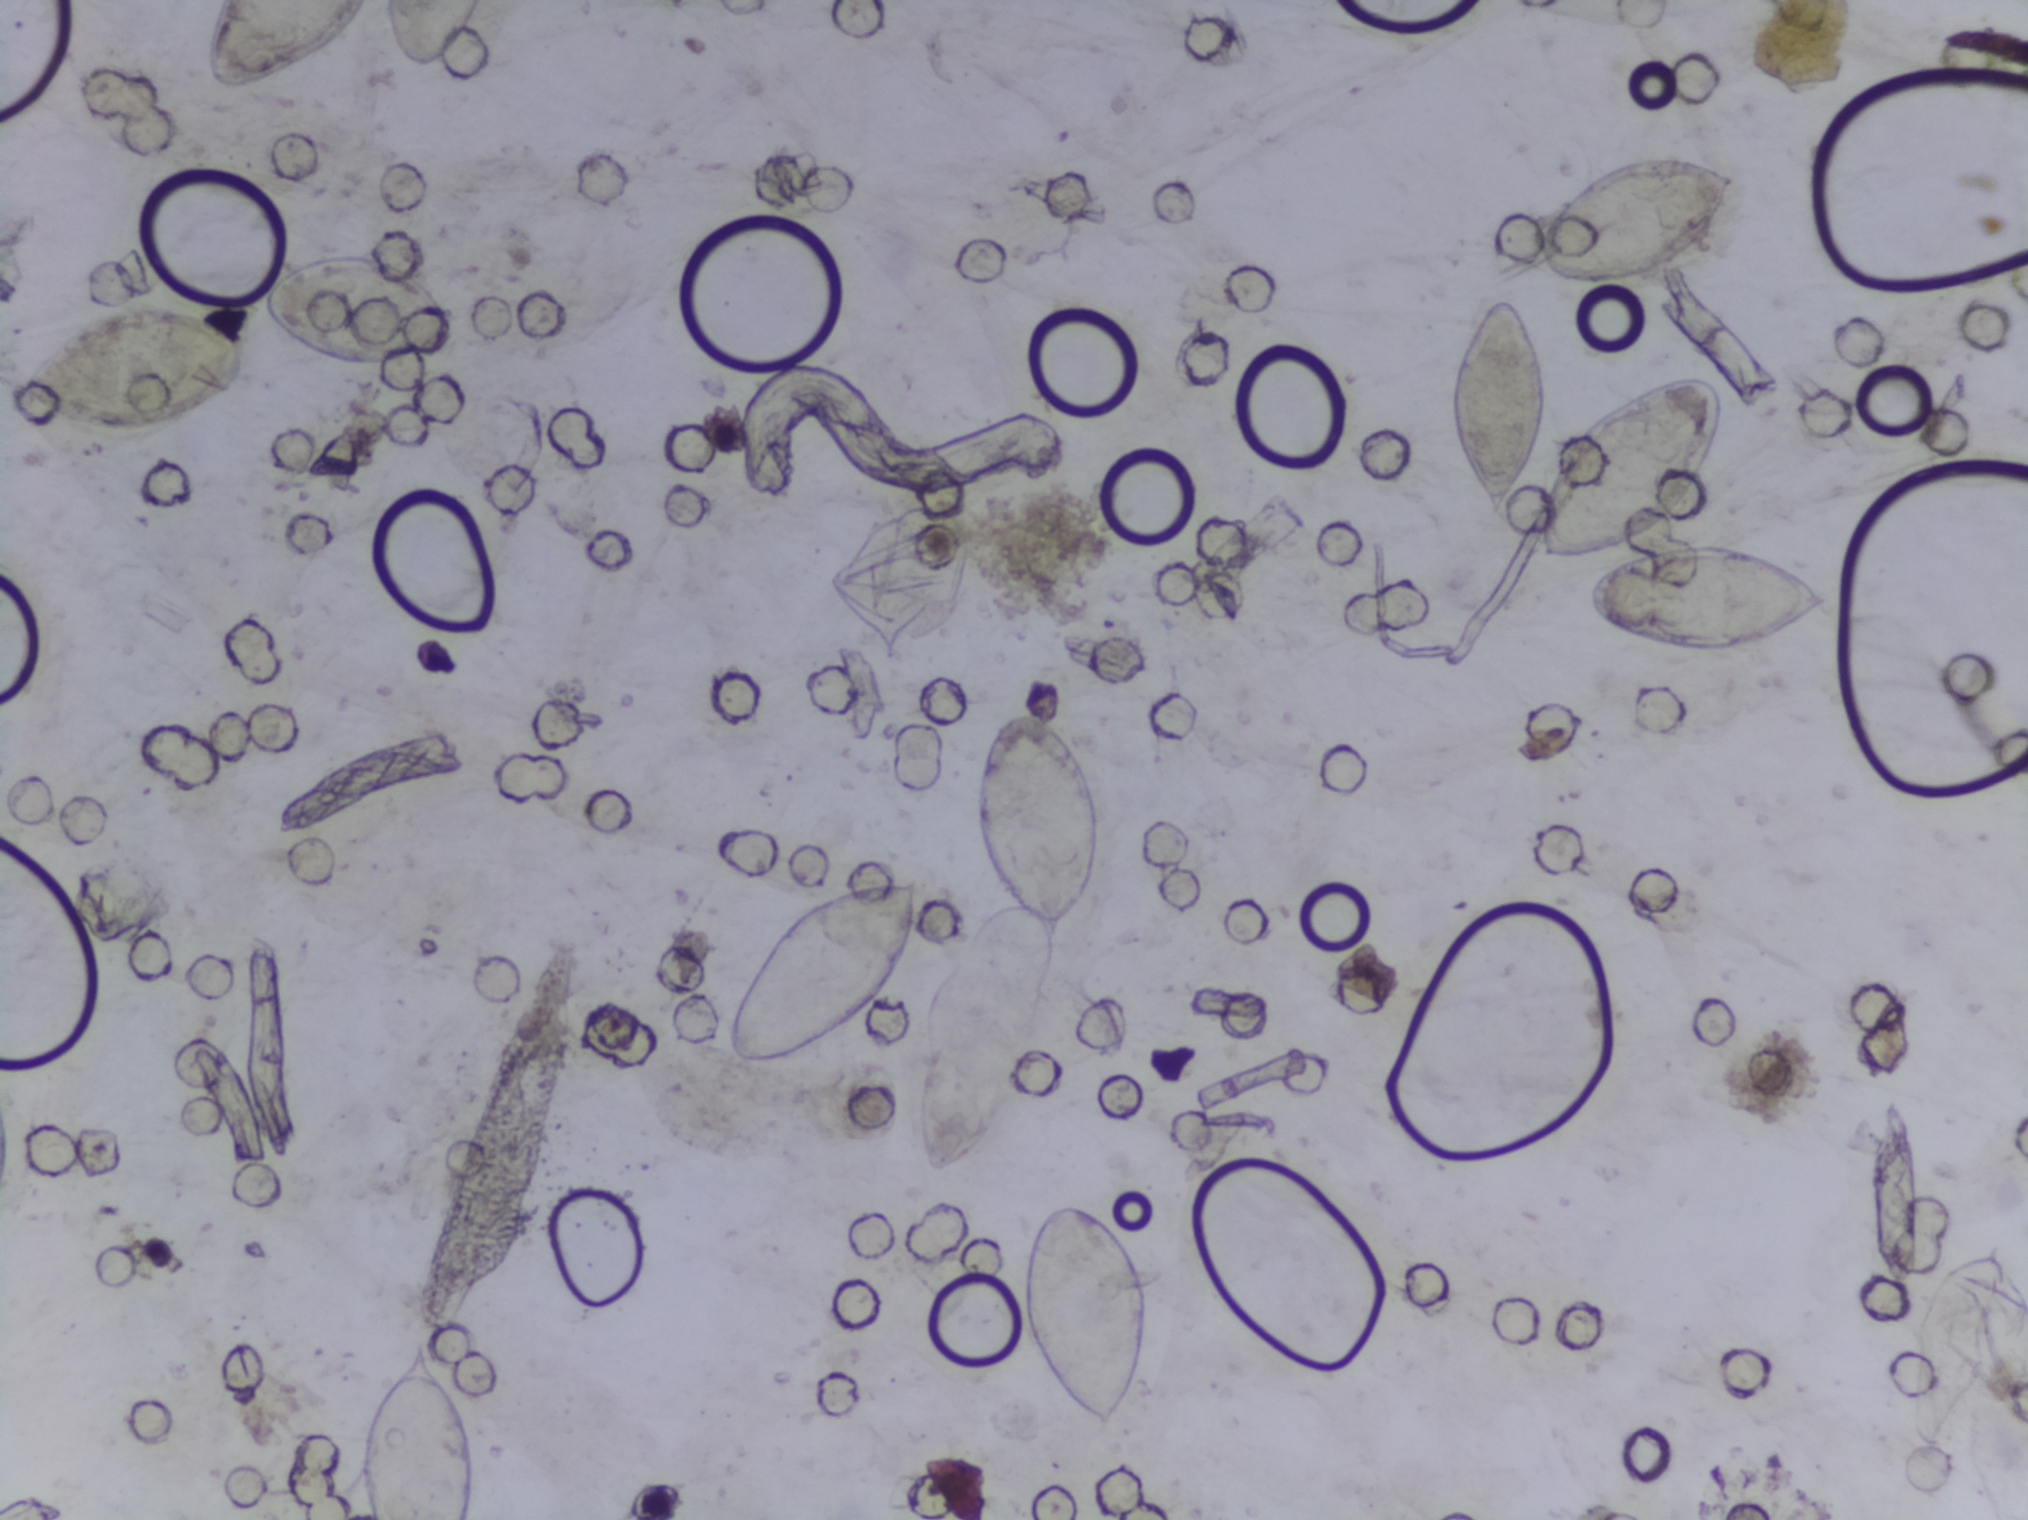
One field of view of a urine filter membrane, 4× objective, 2028 × 1520 pixels. Field of view: about 1.5 mm wide and 1.1 mm high.
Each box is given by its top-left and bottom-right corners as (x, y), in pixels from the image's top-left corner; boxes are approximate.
Schistosoma eggs, outlined areas: top-left (13, 302), bottom-right (250, 427); top-left (205, 0), bottom-right (493, 93) (reaching the top edge of the frame); top-left (245, 248), bottom-right (457, 367); top-left (353, 1331), bottom-right (479, 1519) (reaching the bottom edge of the frame); top-left (724, 875), bottom-right (921, 1070); top-left (966, 709), bottom-right (1101, 940); top-left (1014, 1197), bottom-right (1155, 1436); top-left (1441, 295), bottom-right (1726, 566); top-left (1521, 147), bottom-right (1738, 290); top-left (1577, 533), bottom-right (1834, 660); top-left (1904, 1244), bottom-right (2012, 1452). An outlined area can hold more than one egg.